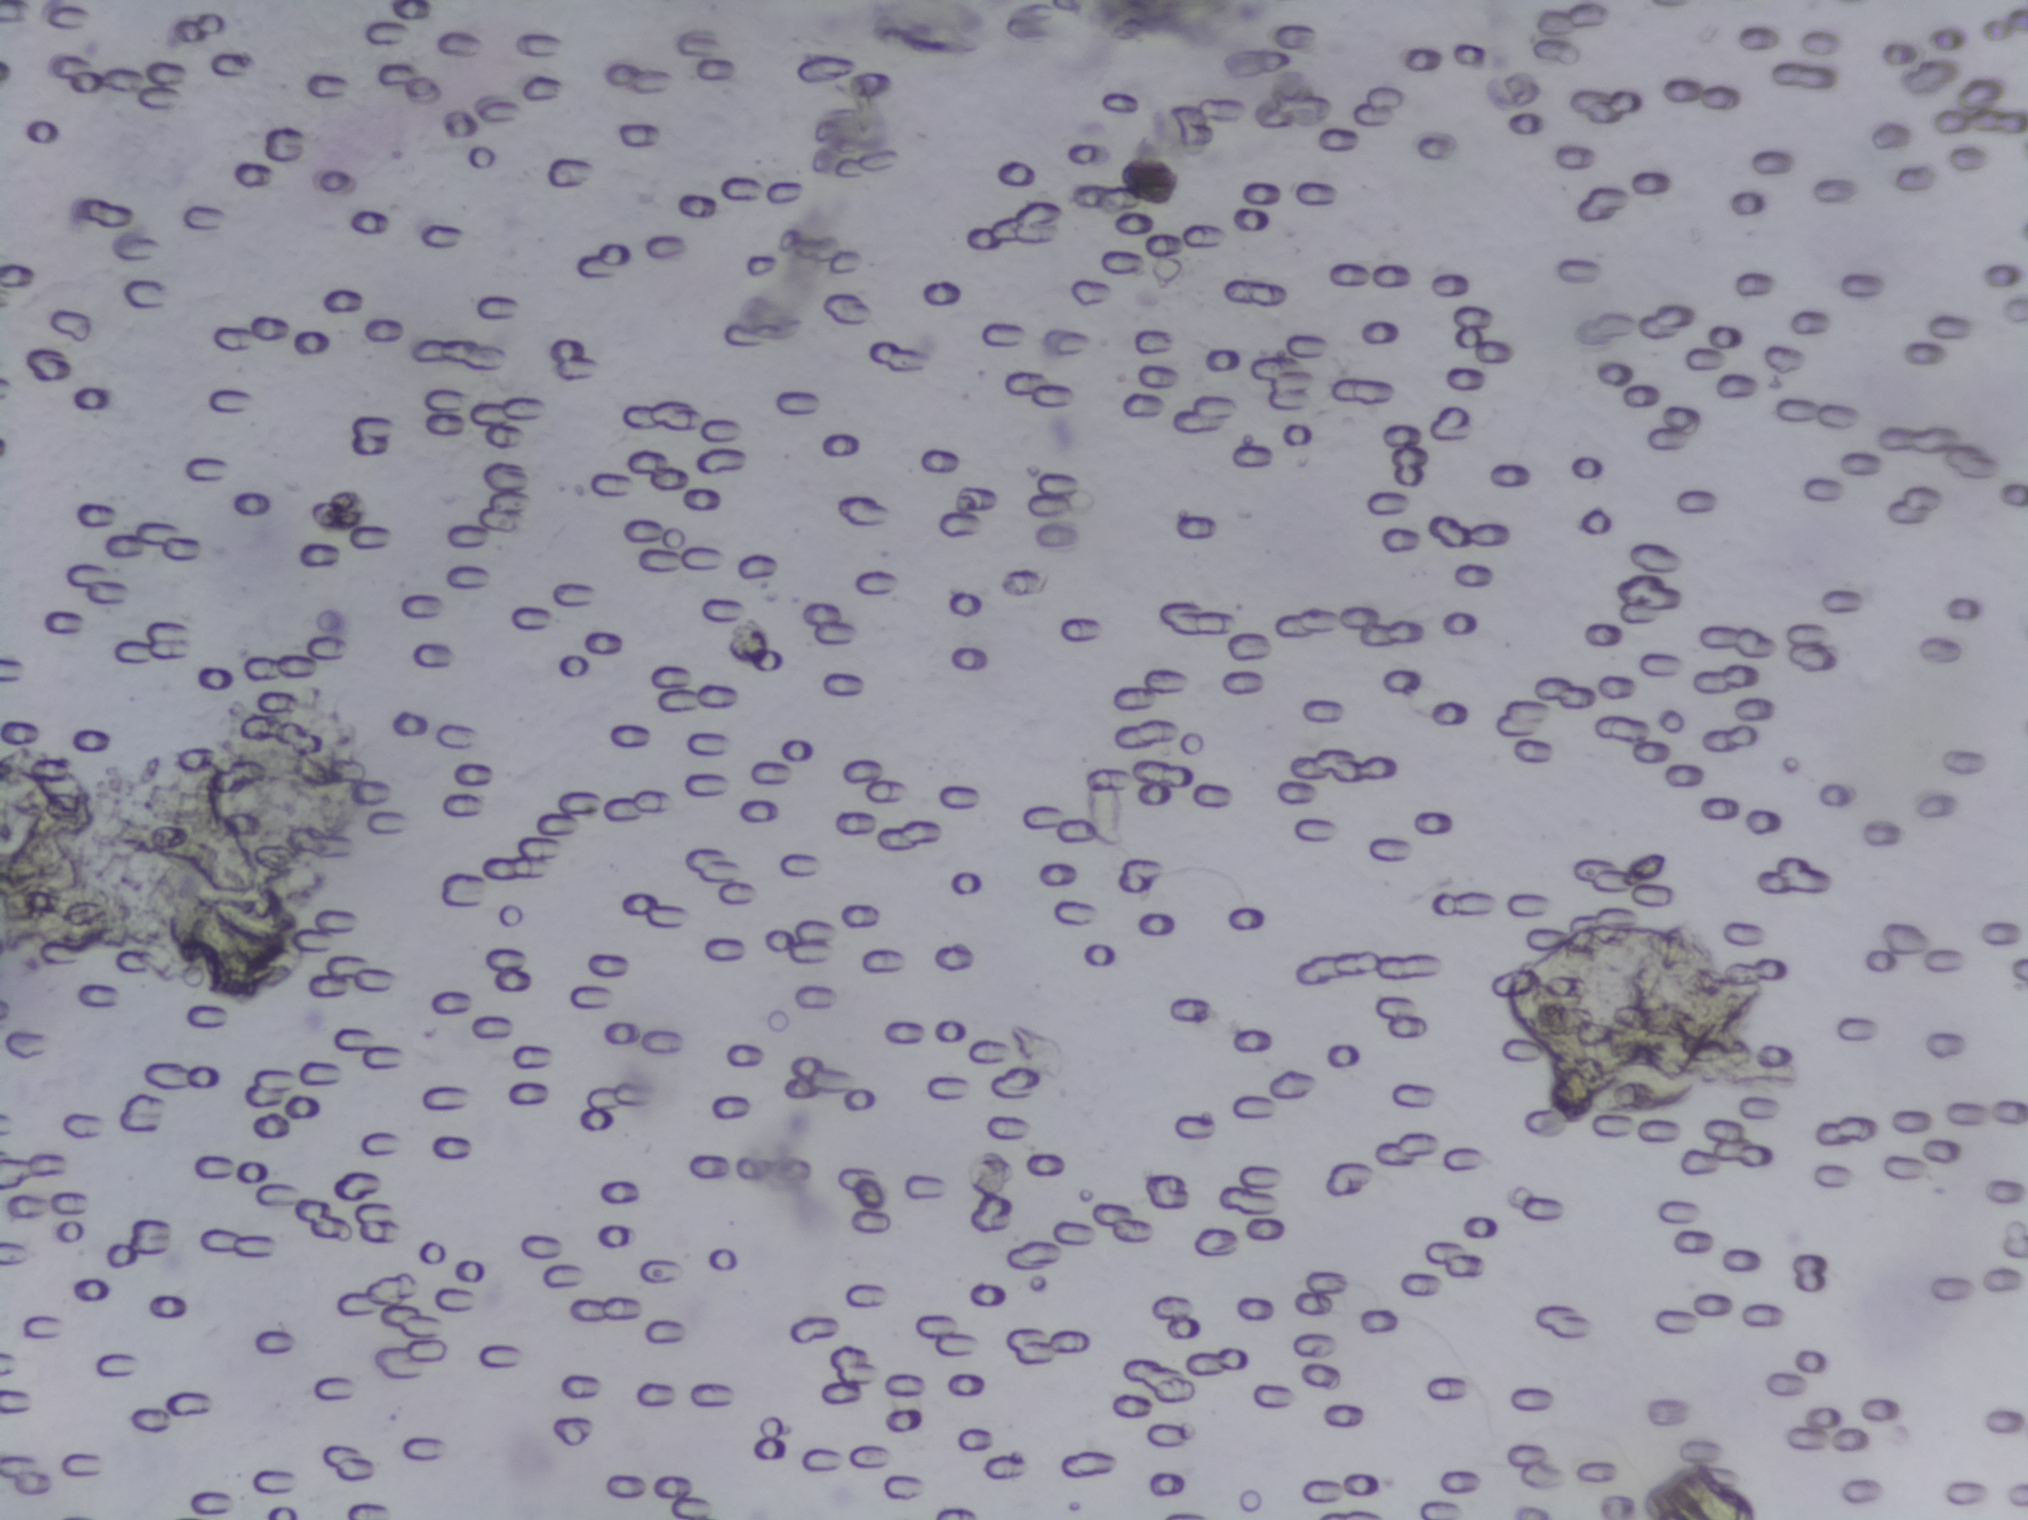
Photograph from an automated digital microscope: urine filter membrane, 4× objective.
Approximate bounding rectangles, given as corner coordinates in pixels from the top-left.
No Schistosoma egg is outlined in this image's expert annotation.